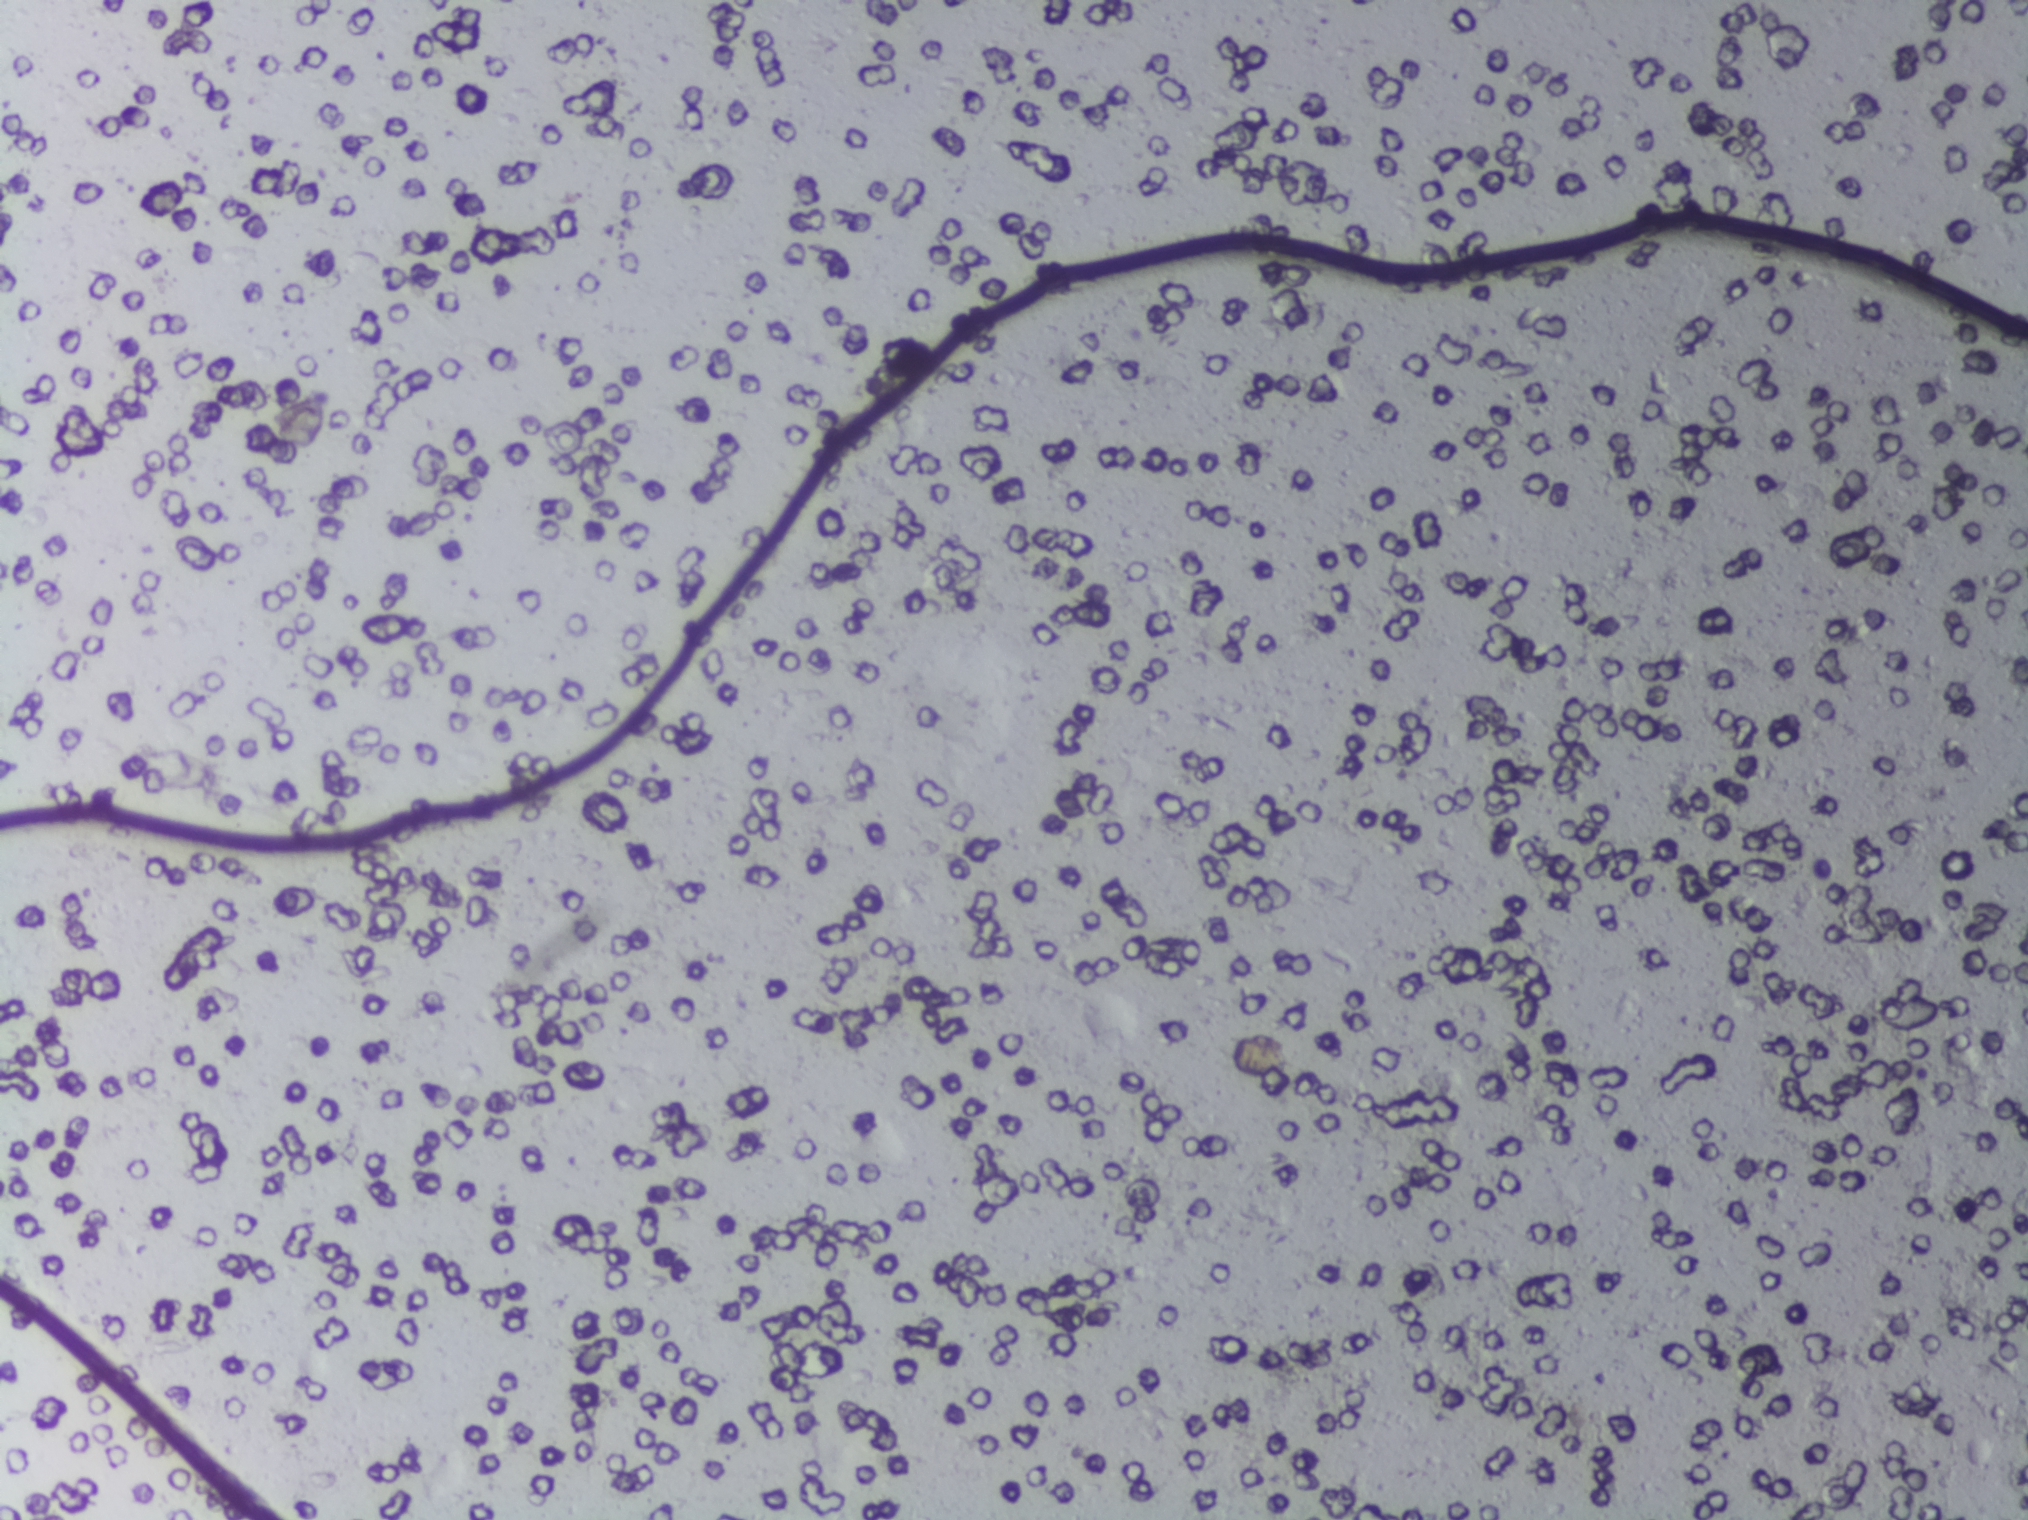
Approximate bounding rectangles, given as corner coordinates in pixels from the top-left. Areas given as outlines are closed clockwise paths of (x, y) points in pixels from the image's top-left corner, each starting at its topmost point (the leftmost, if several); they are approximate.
No area of this image was outlined as a Schistosoma egg.
Microscope photograph (4× objective) of a membrane that a urine sample was filtered through. Field of view: about 1.5 mm wide and 1.1 mm high.